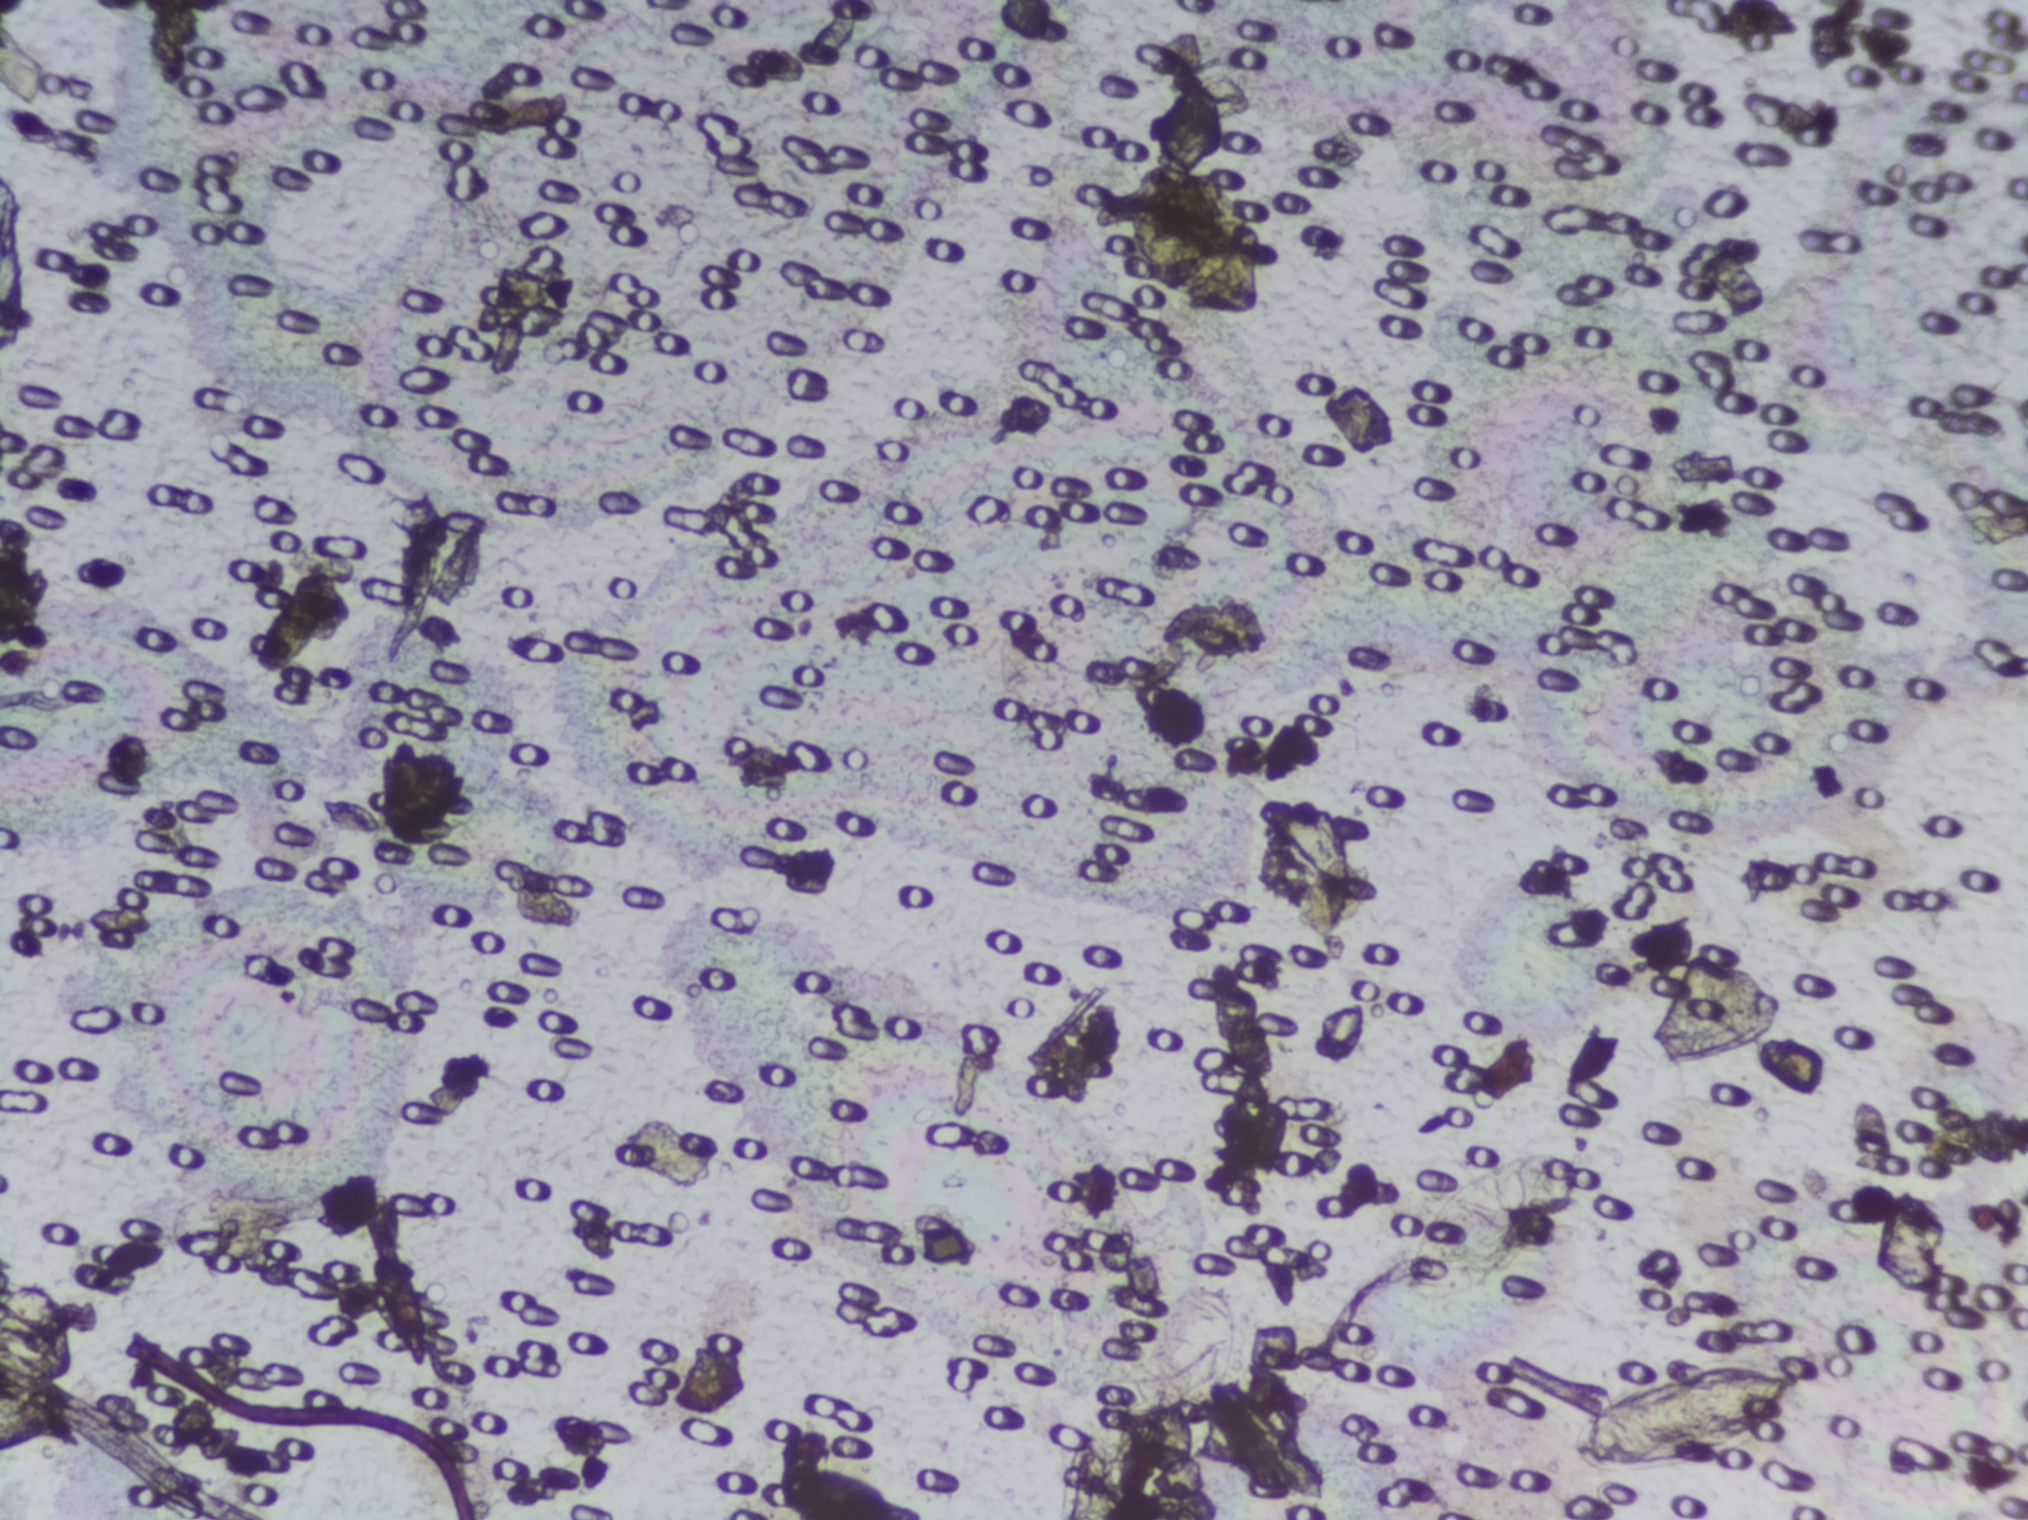
Microscope photograph (4× objective) of a membrane that a urine sample was filtered through.
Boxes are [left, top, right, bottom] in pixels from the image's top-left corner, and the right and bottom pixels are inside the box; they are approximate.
{"schistosoma_egg_areas_xyxy_px": [[0, 1239, 81, 1443], [1047, 1392, 1209, 1519], [1247, 788, 1367, 953], [1368, 1141, 1612, 1301], [1571, 1360, 1813, 1480]]} Area 1 reaches the left edge of the frame. Area 2 reaches the bottom edge of the frame.
Marked pixels, not the boxes around them: about 3.0% of the image. An outlined area can hold more than one egg.